Microscope photograph (4× objective) of a membrane that a urine sample was filtered through. The field of view is about 1.5 mm × 1.1 mm.
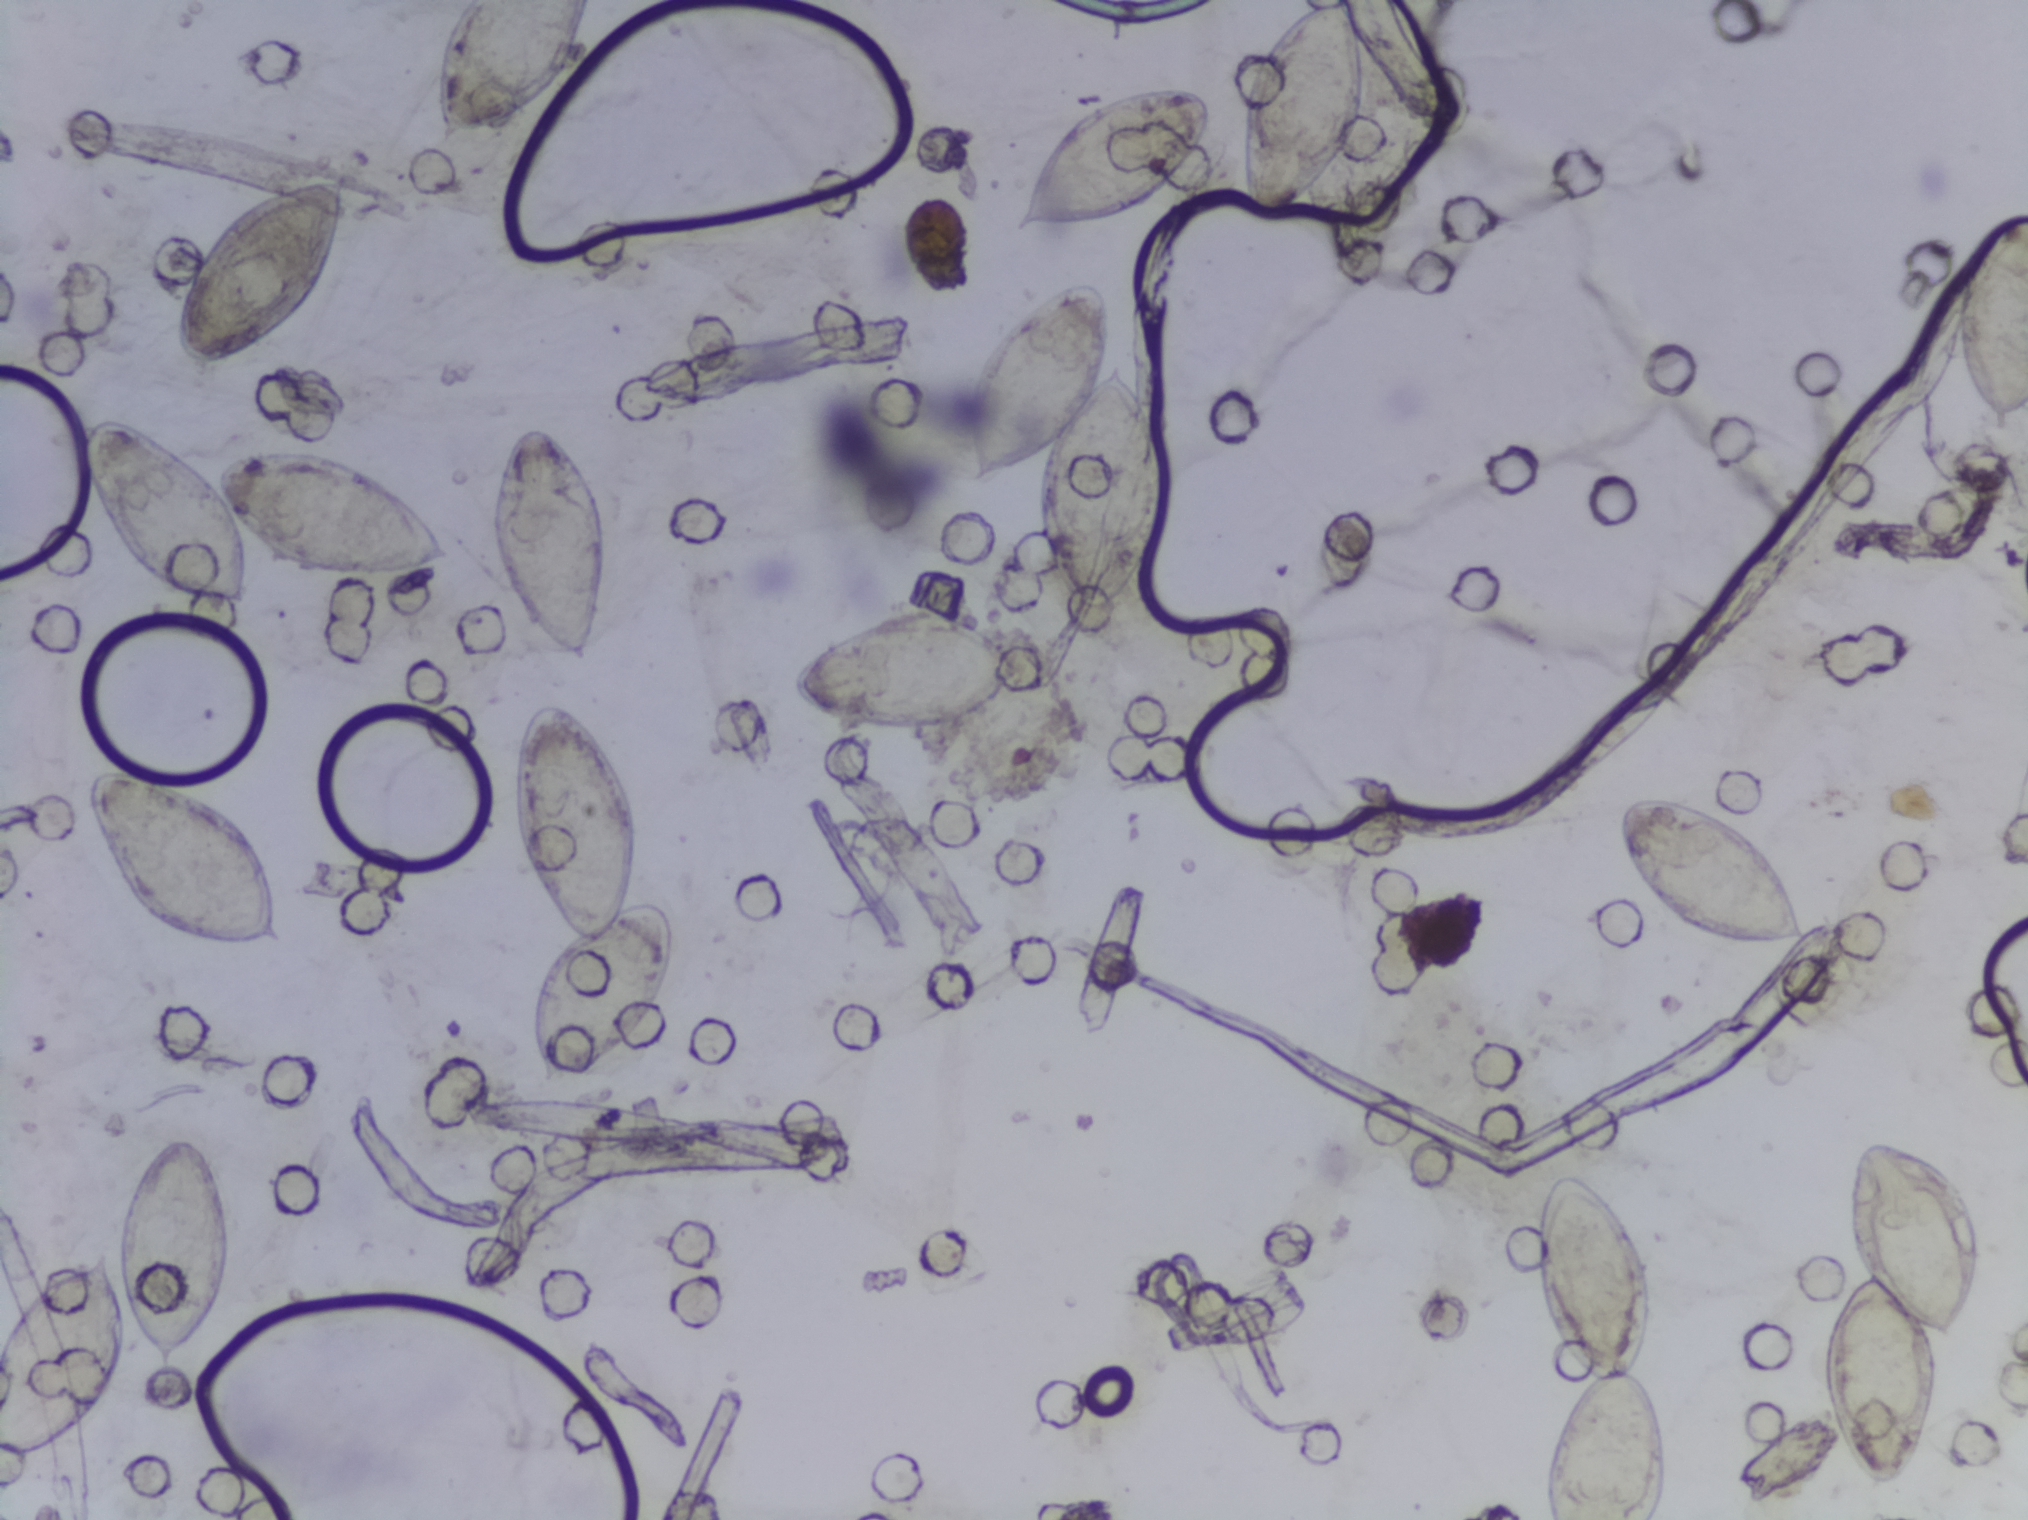
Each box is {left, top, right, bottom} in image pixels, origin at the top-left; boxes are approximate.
15 areas of this image are outlined as Schistosoma eggs, from left to right: {0, 1130, 230, 1476} (reaching the left edge of the frame); {81, 412, 453, 607}; {86, 768, 295, 953}; {170, 170, 355, 375}; {429, 0, 589, 150} (reaching the top edge of the frame); {491, 419, 613, 668}; {512, 697, 681, 1093}; {790, 603, 1029, 732}; {965, 282, 1176, 624}; {1005, 81, 1214, 240}; {1234, 0, 1366, 232} (reaching the top edge of the frame); {1530, 1170, 1669, 1519} (reaching the bottom edge of the frame); {1614, 793, 1809, 947}; {1820, 1137, 1978, 1491}; {1950, 204, 2027, 444} (reaching the right edge of the frame). Eggs that touch can end up inside the same outlined area.